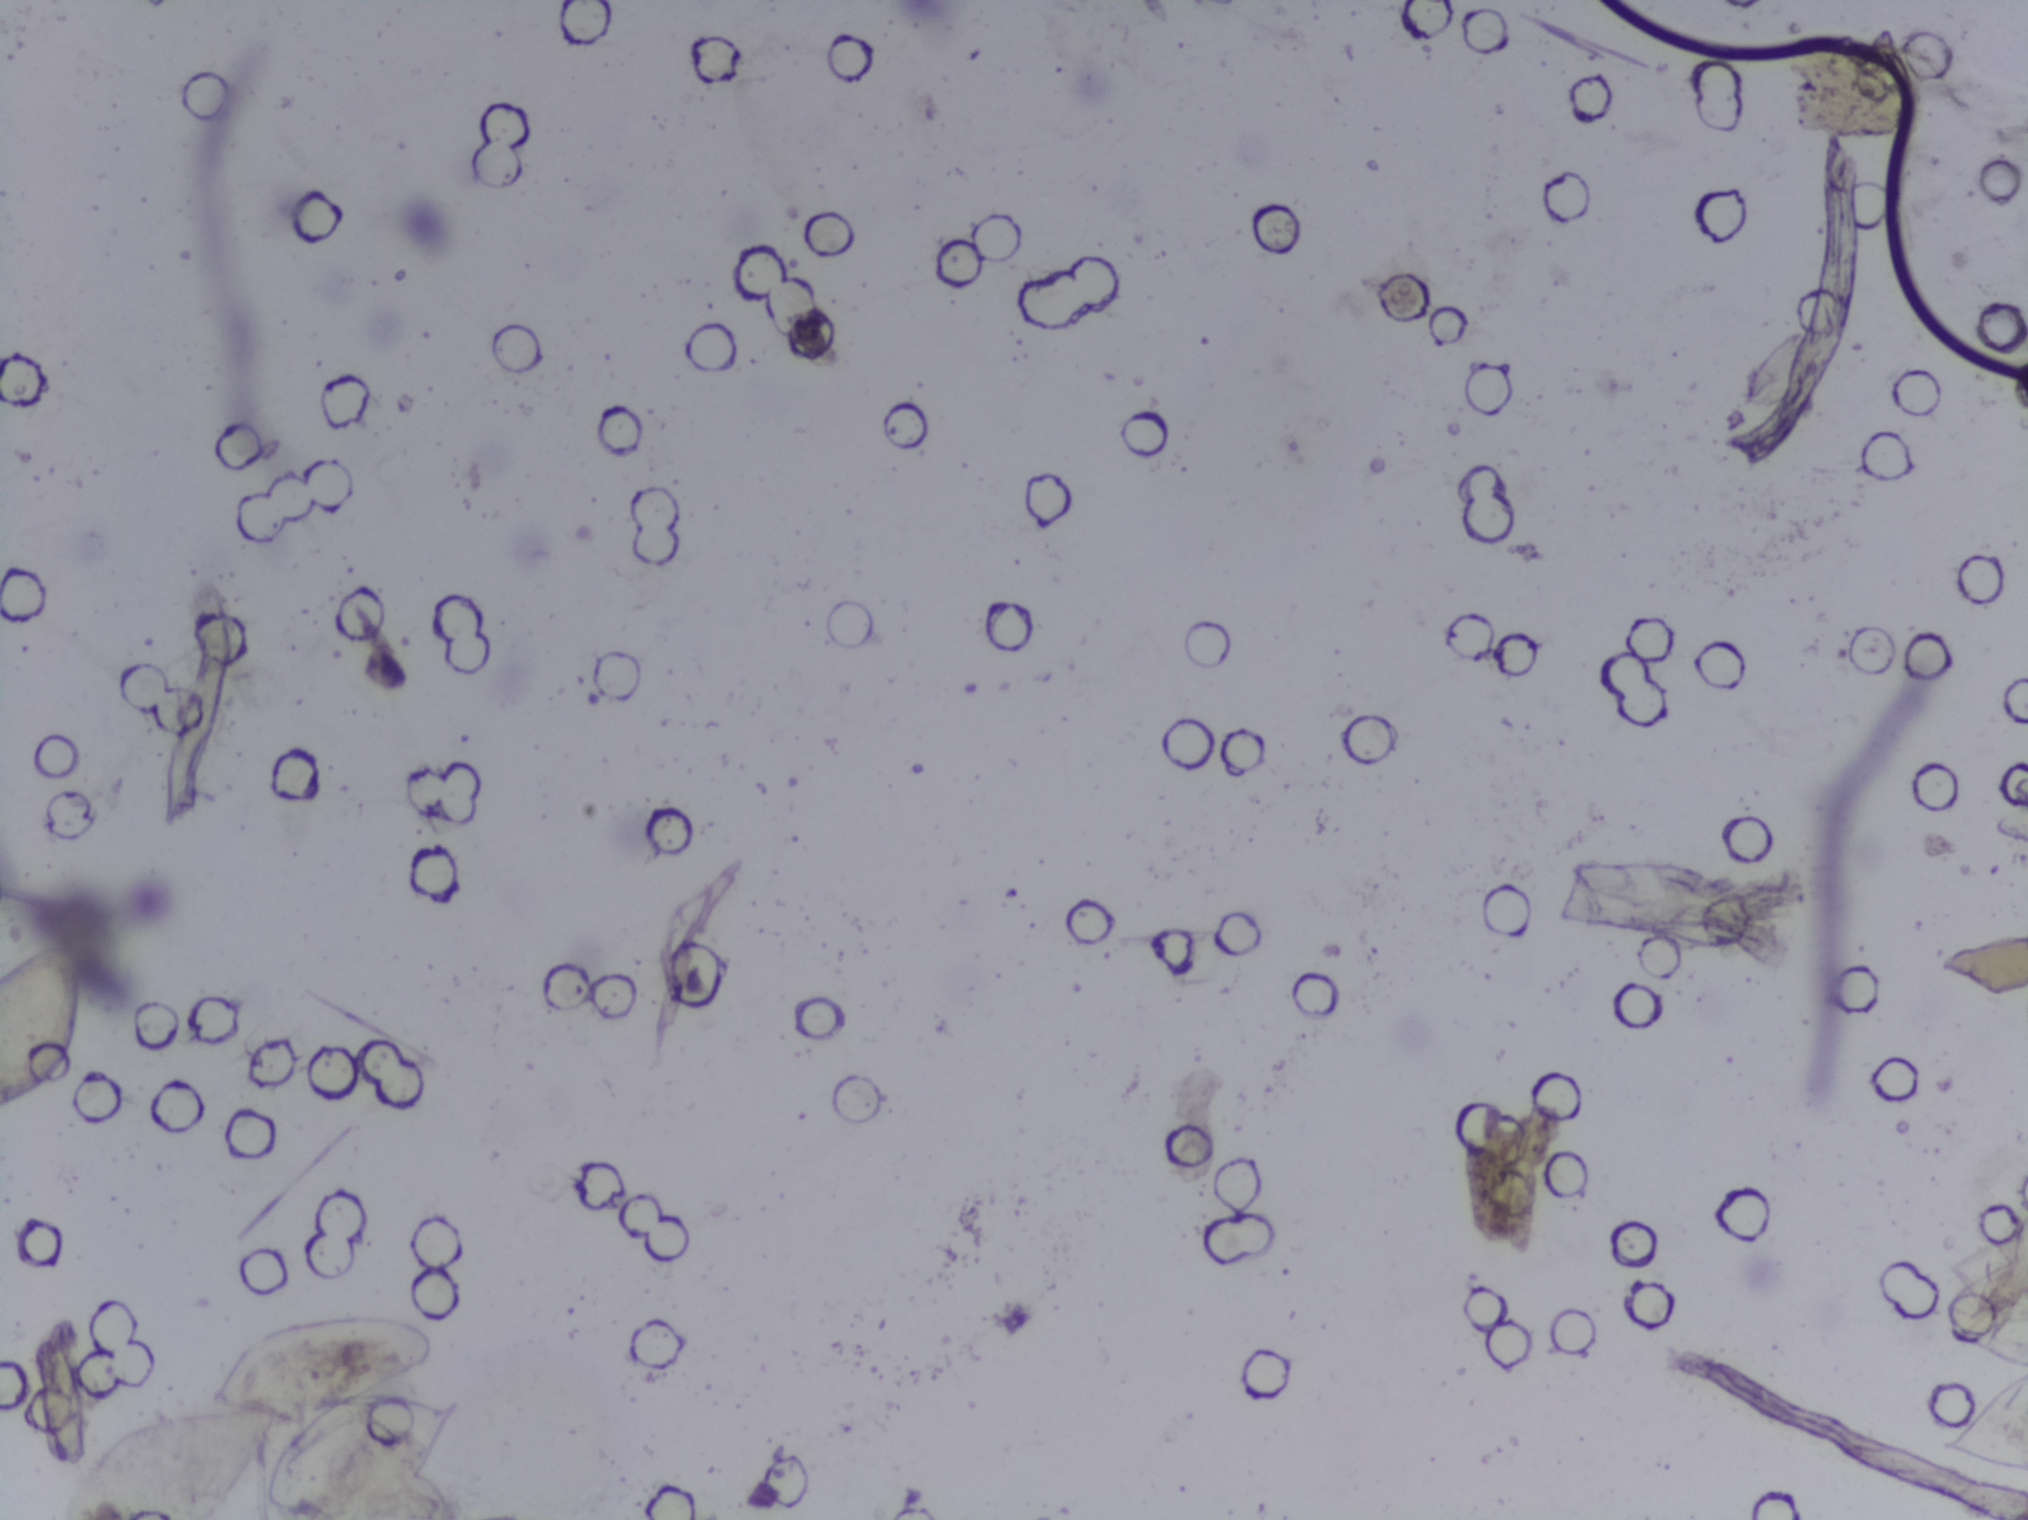
Photomicrograph of a urine filtration membrane, 4× objective. The image covers about 1.5 × 1.1 mm of the membrane.
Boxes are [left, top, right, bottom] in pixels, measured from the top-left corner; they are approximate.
Two areas of this image are outlined as Schistosoma eggs, from left to right: [0, 936, 88, 1113] (reaching the left edge of the frame) and [47, 1310, 464, 1519] (eggs clustered together; reaching the bottom edge of the frame). Marked pixels, not the boxes around them: about 2.2% of the image. An outlined area can hold more than one egg.